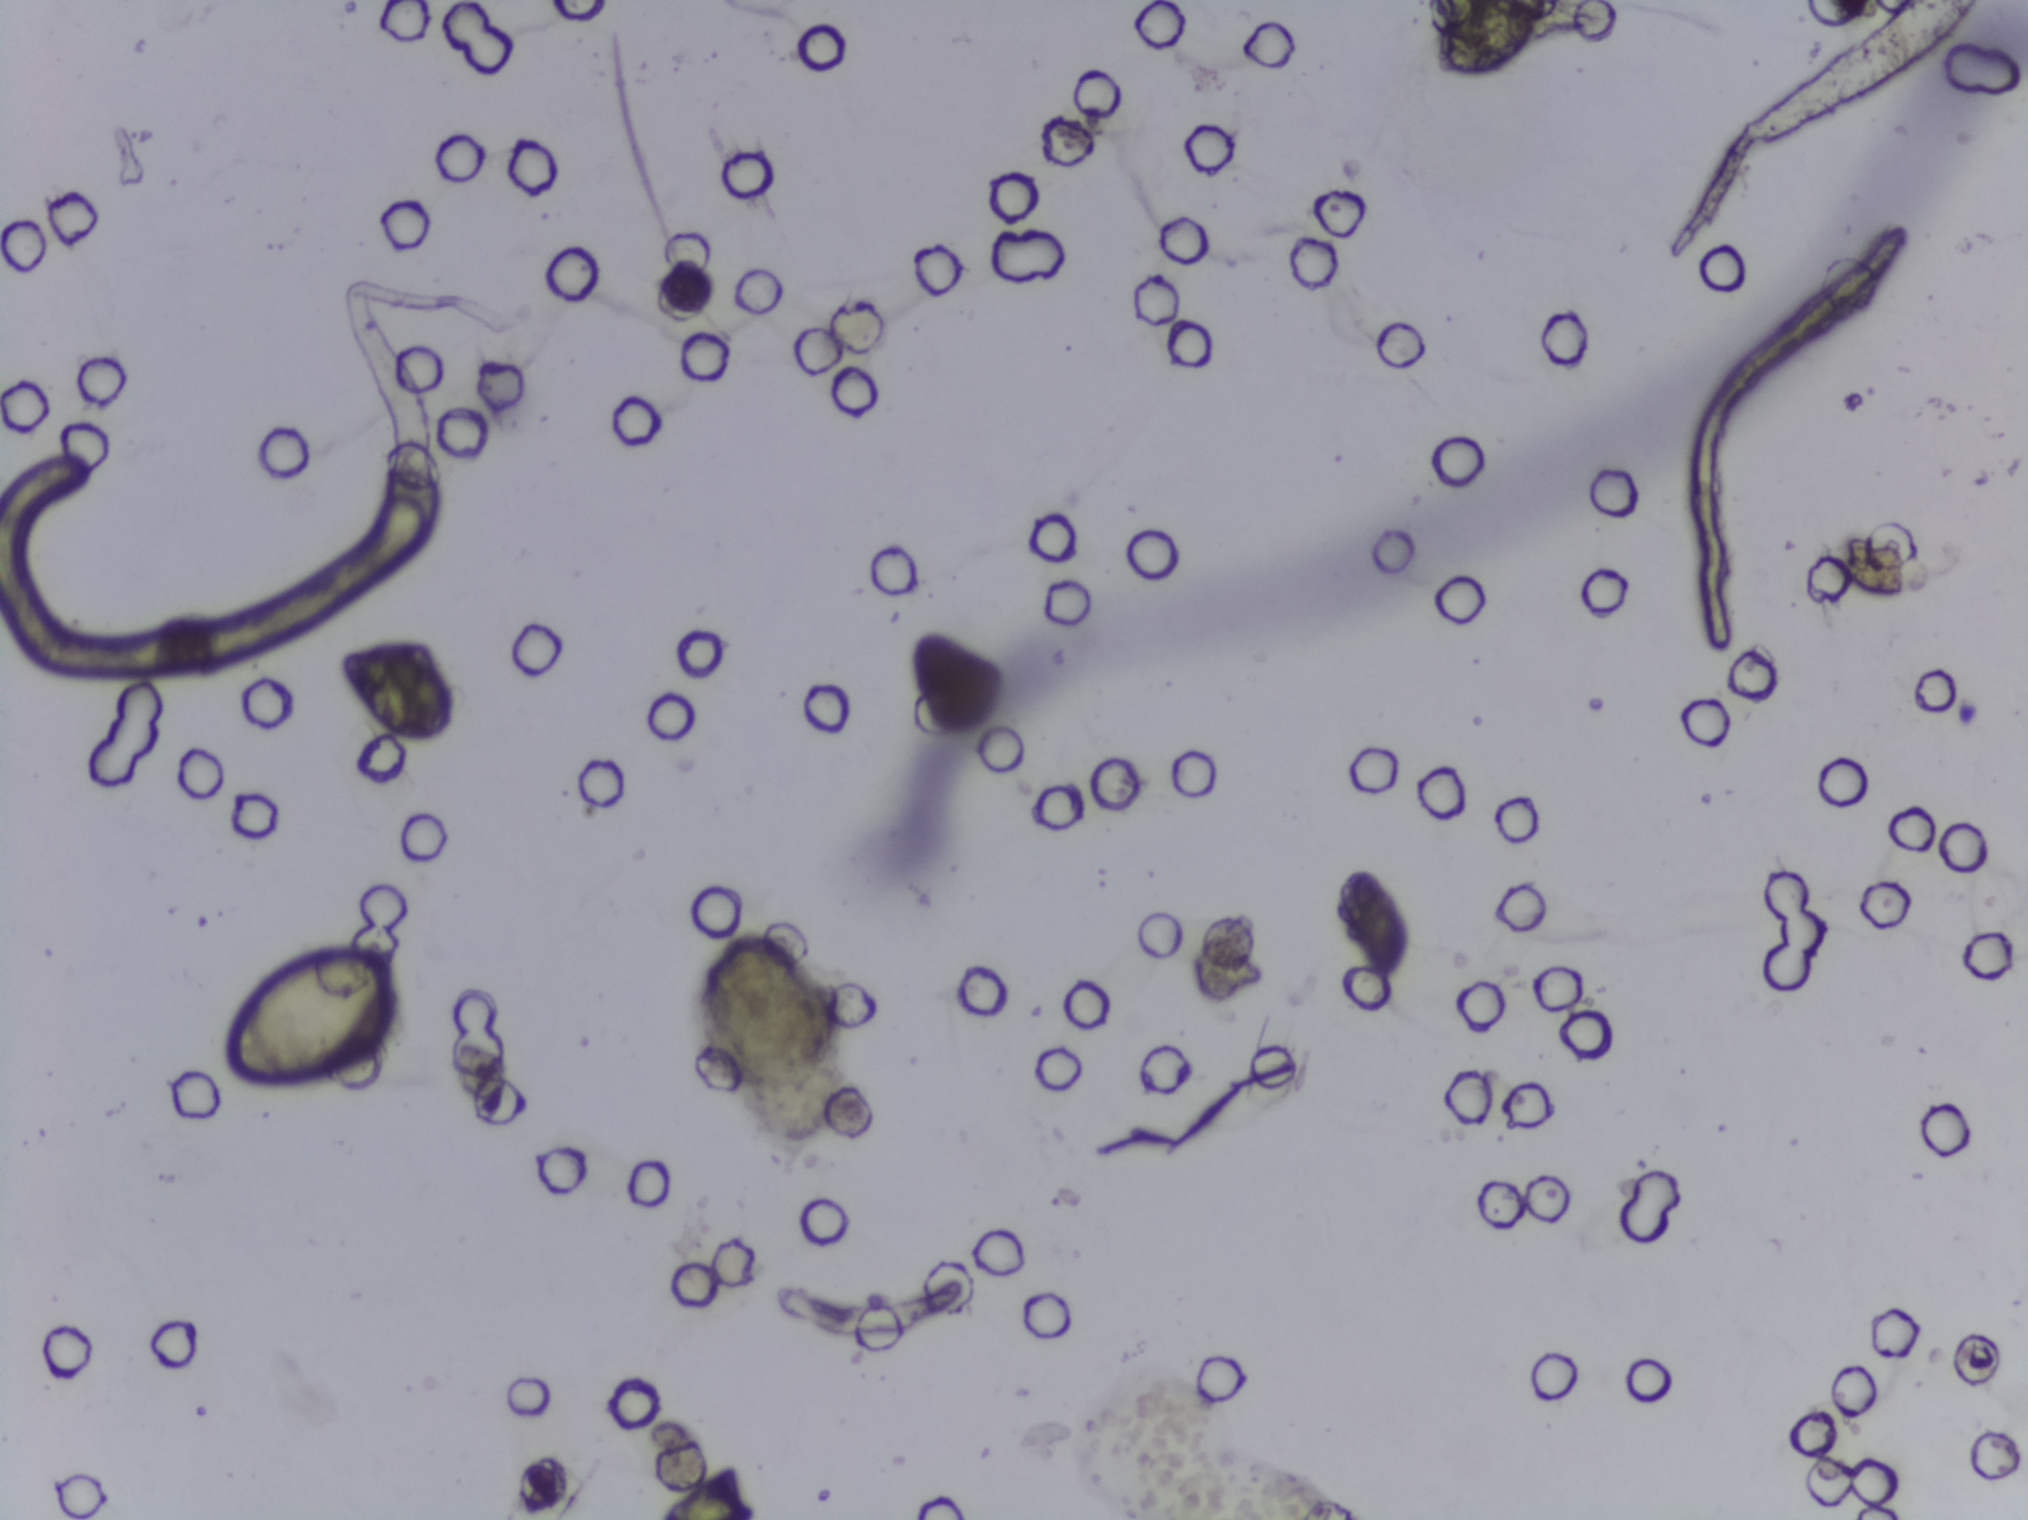
Photograph from an automated digital microscope: urine filter membrane, 4× objective.
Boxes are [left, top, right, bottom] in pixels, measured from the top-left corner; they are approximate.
Findings: one area outlined as Schistosoma eggs. Location: [234, 943, 400, 1085]. An outlined area can hold more than one egg.